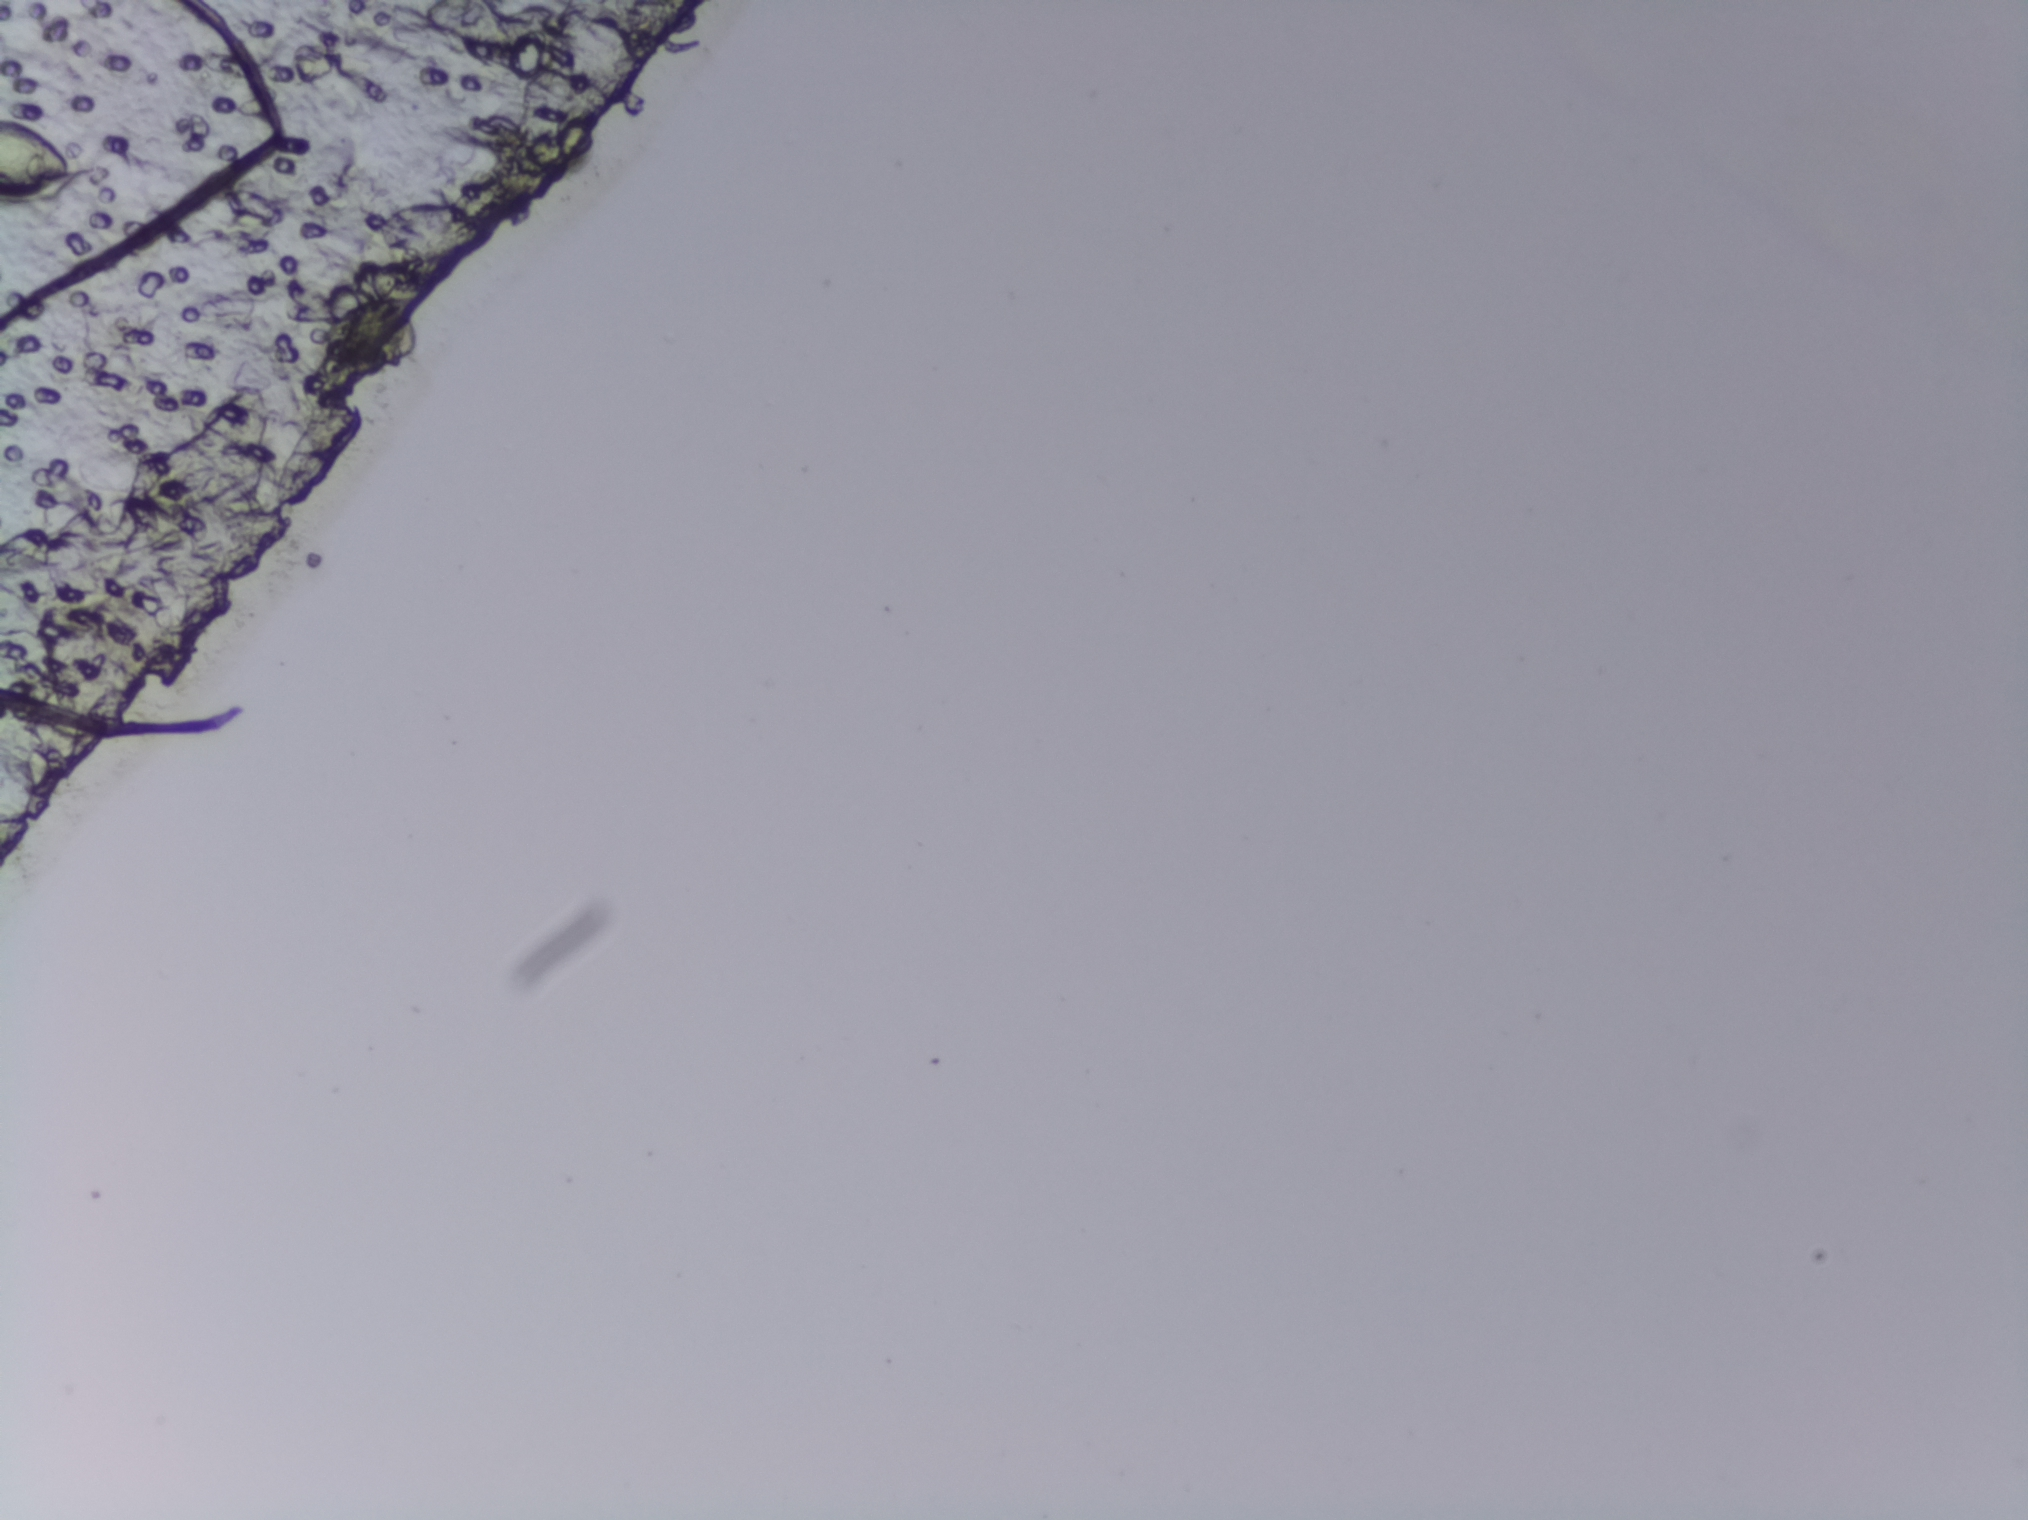
One field of view of a urine filter membrane, 4× objective, 2028 × 1520 pixels.
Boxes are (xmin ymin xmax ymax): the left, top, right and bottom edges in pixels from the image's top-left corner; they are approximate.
Schistosoma eggs are outlined in one area of this image: (xmin=0 ymin=113 xmax=83 ymax=210) (reaching the left edge of the frame). Eggs that touch can end up inside the same outlined area.